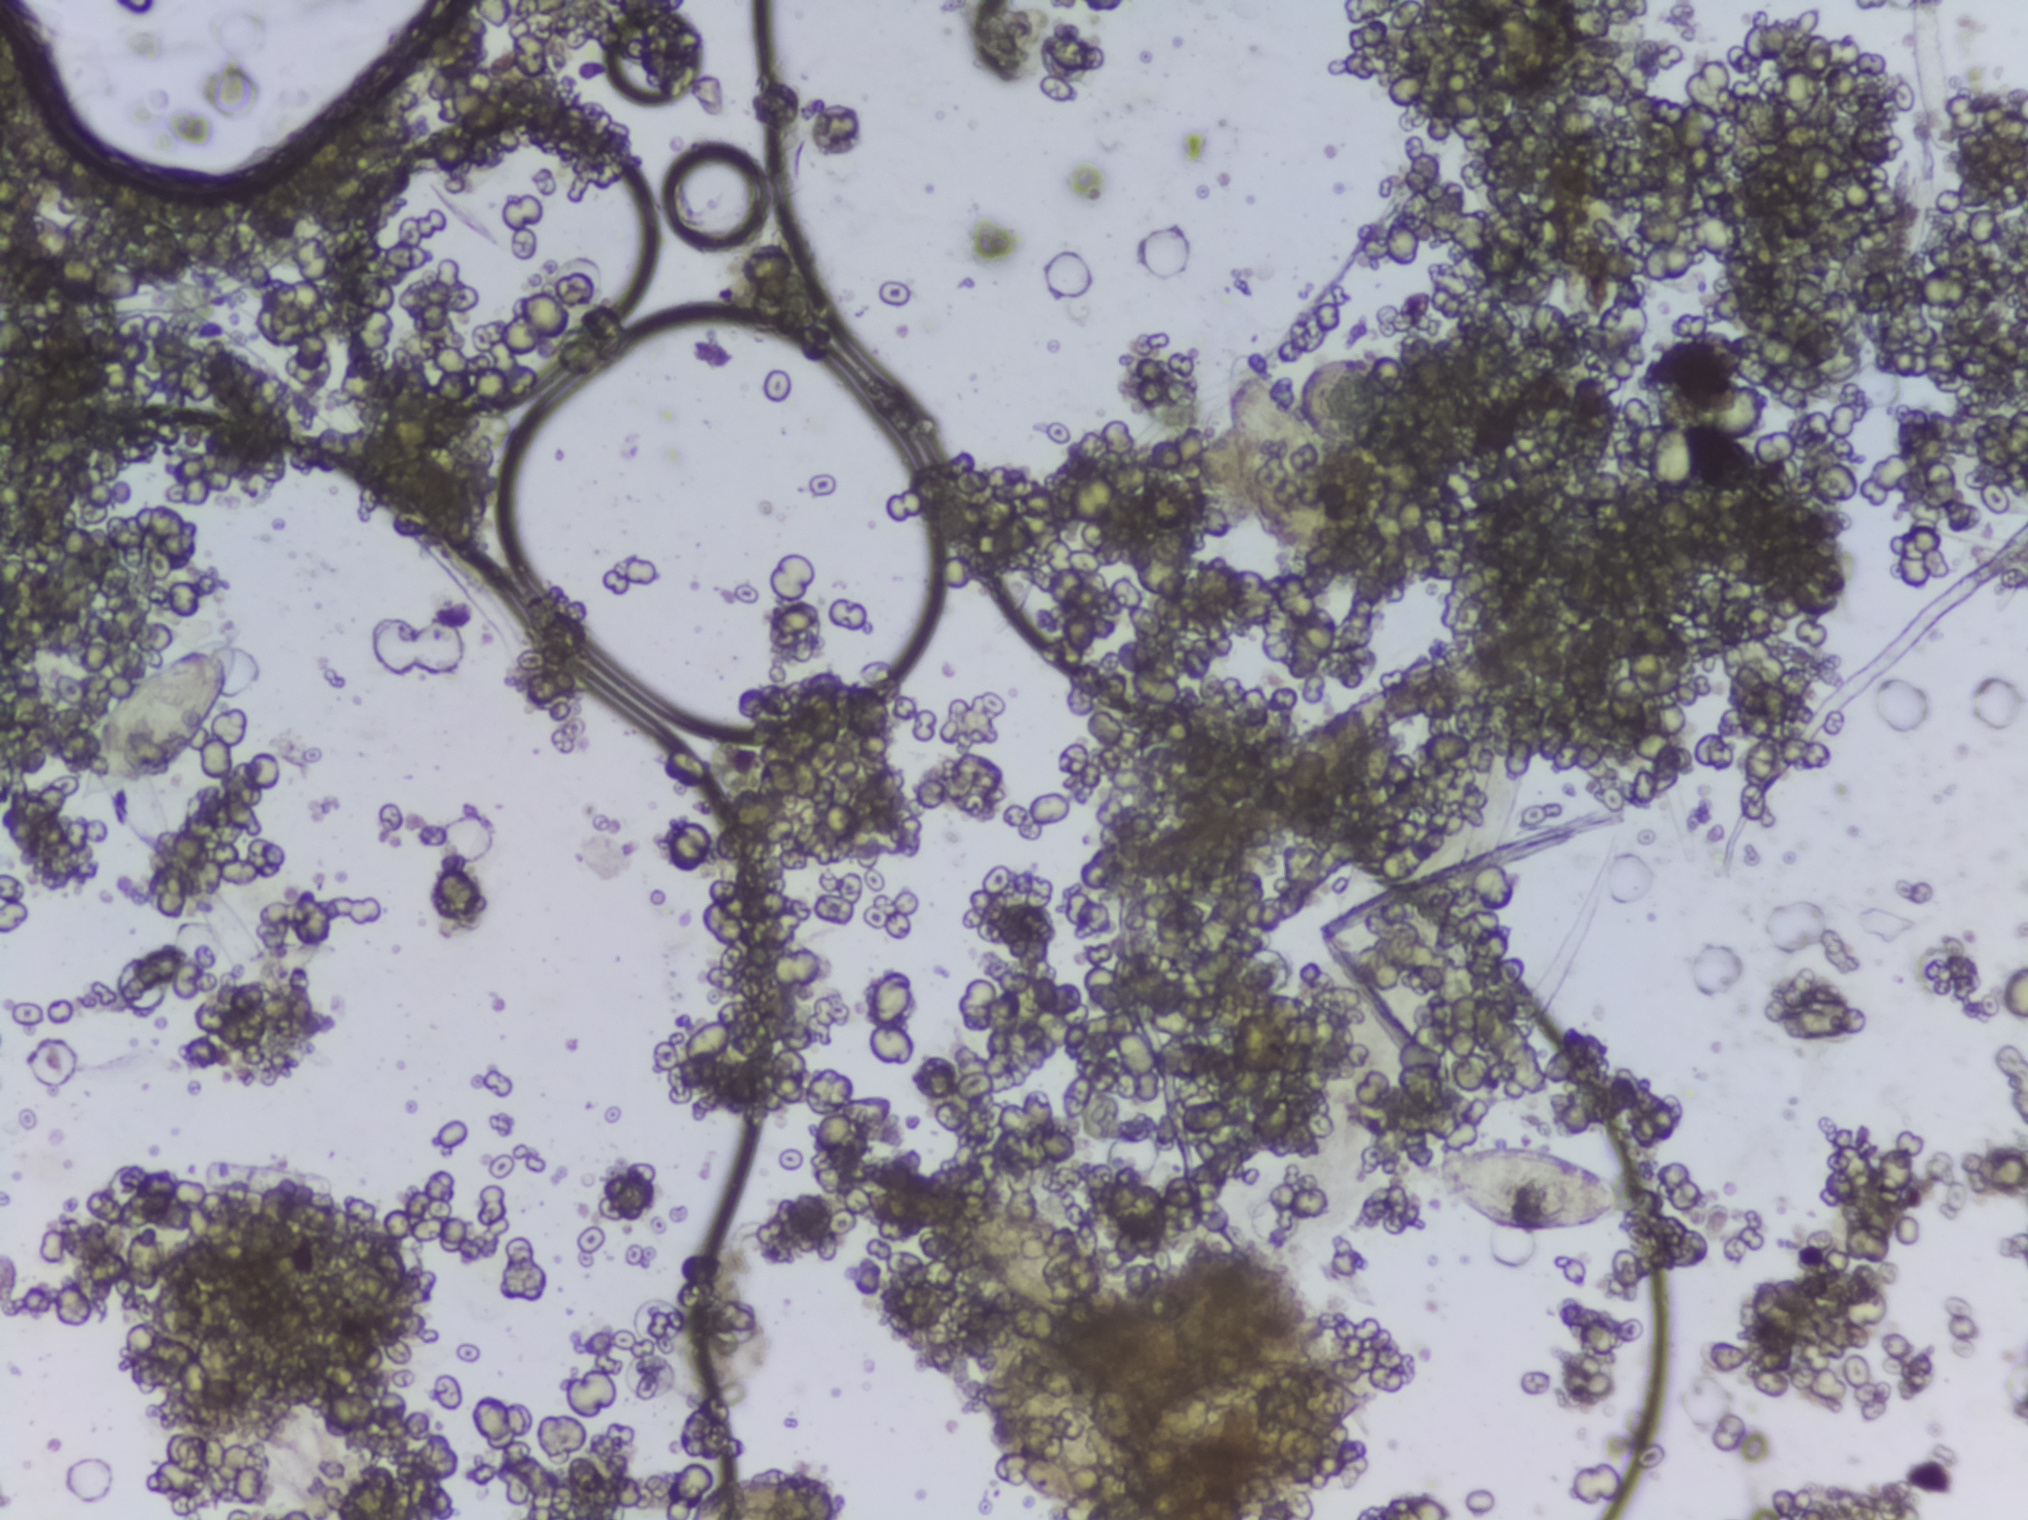
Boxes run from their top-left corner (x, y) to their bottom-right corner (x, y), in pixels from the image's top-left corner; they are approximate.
Findings: five areas outlined as Schistosoma eggs. Locations, left to right: (76, 636) to (238, 800); (689, 1478) to (841, 1519) (reaching the bottom edge of the frame); (1142, 1357) to (1381, 1469); (1223, 354) to (1352, 571); (1412, 1140) to (1627, 1239). Marked pixels, not the boxes around them: about 2.4% of the image. An outlined area can hold more than one egg.
Photograph from an automated digital microscope: urine filter membrane, 4× objective.